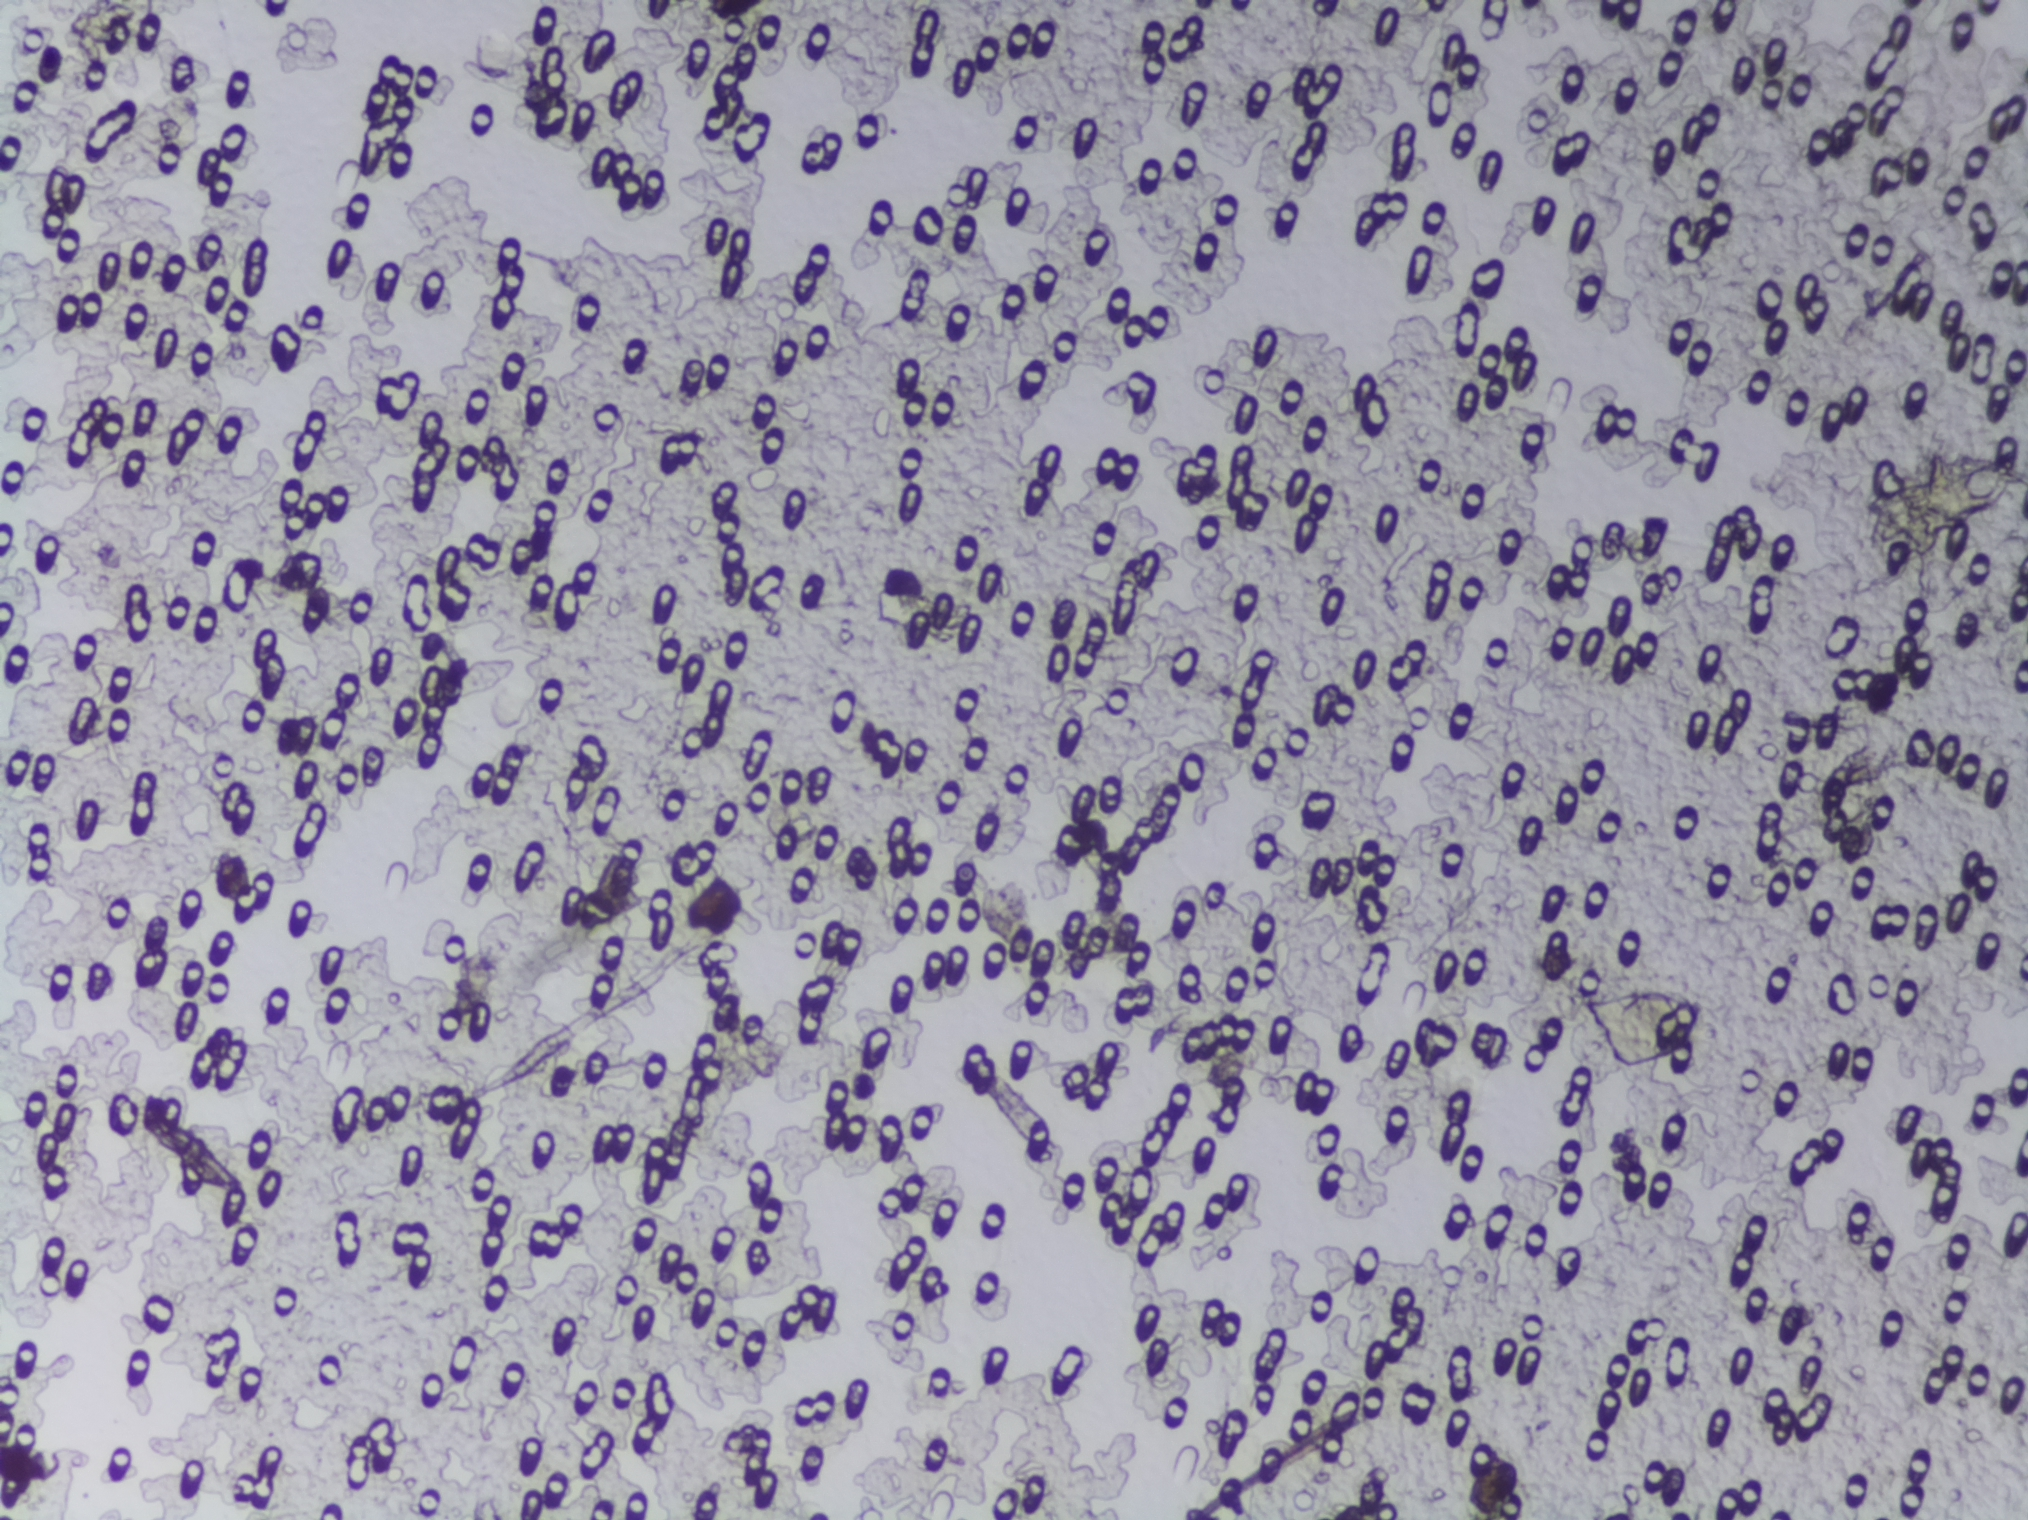
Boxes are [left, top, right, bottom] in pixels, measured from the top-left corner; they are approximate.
The expert annotation outlines no Schistosoma egg in this image.
Photomicrograph of a urine filtration membrane, 4× objective.